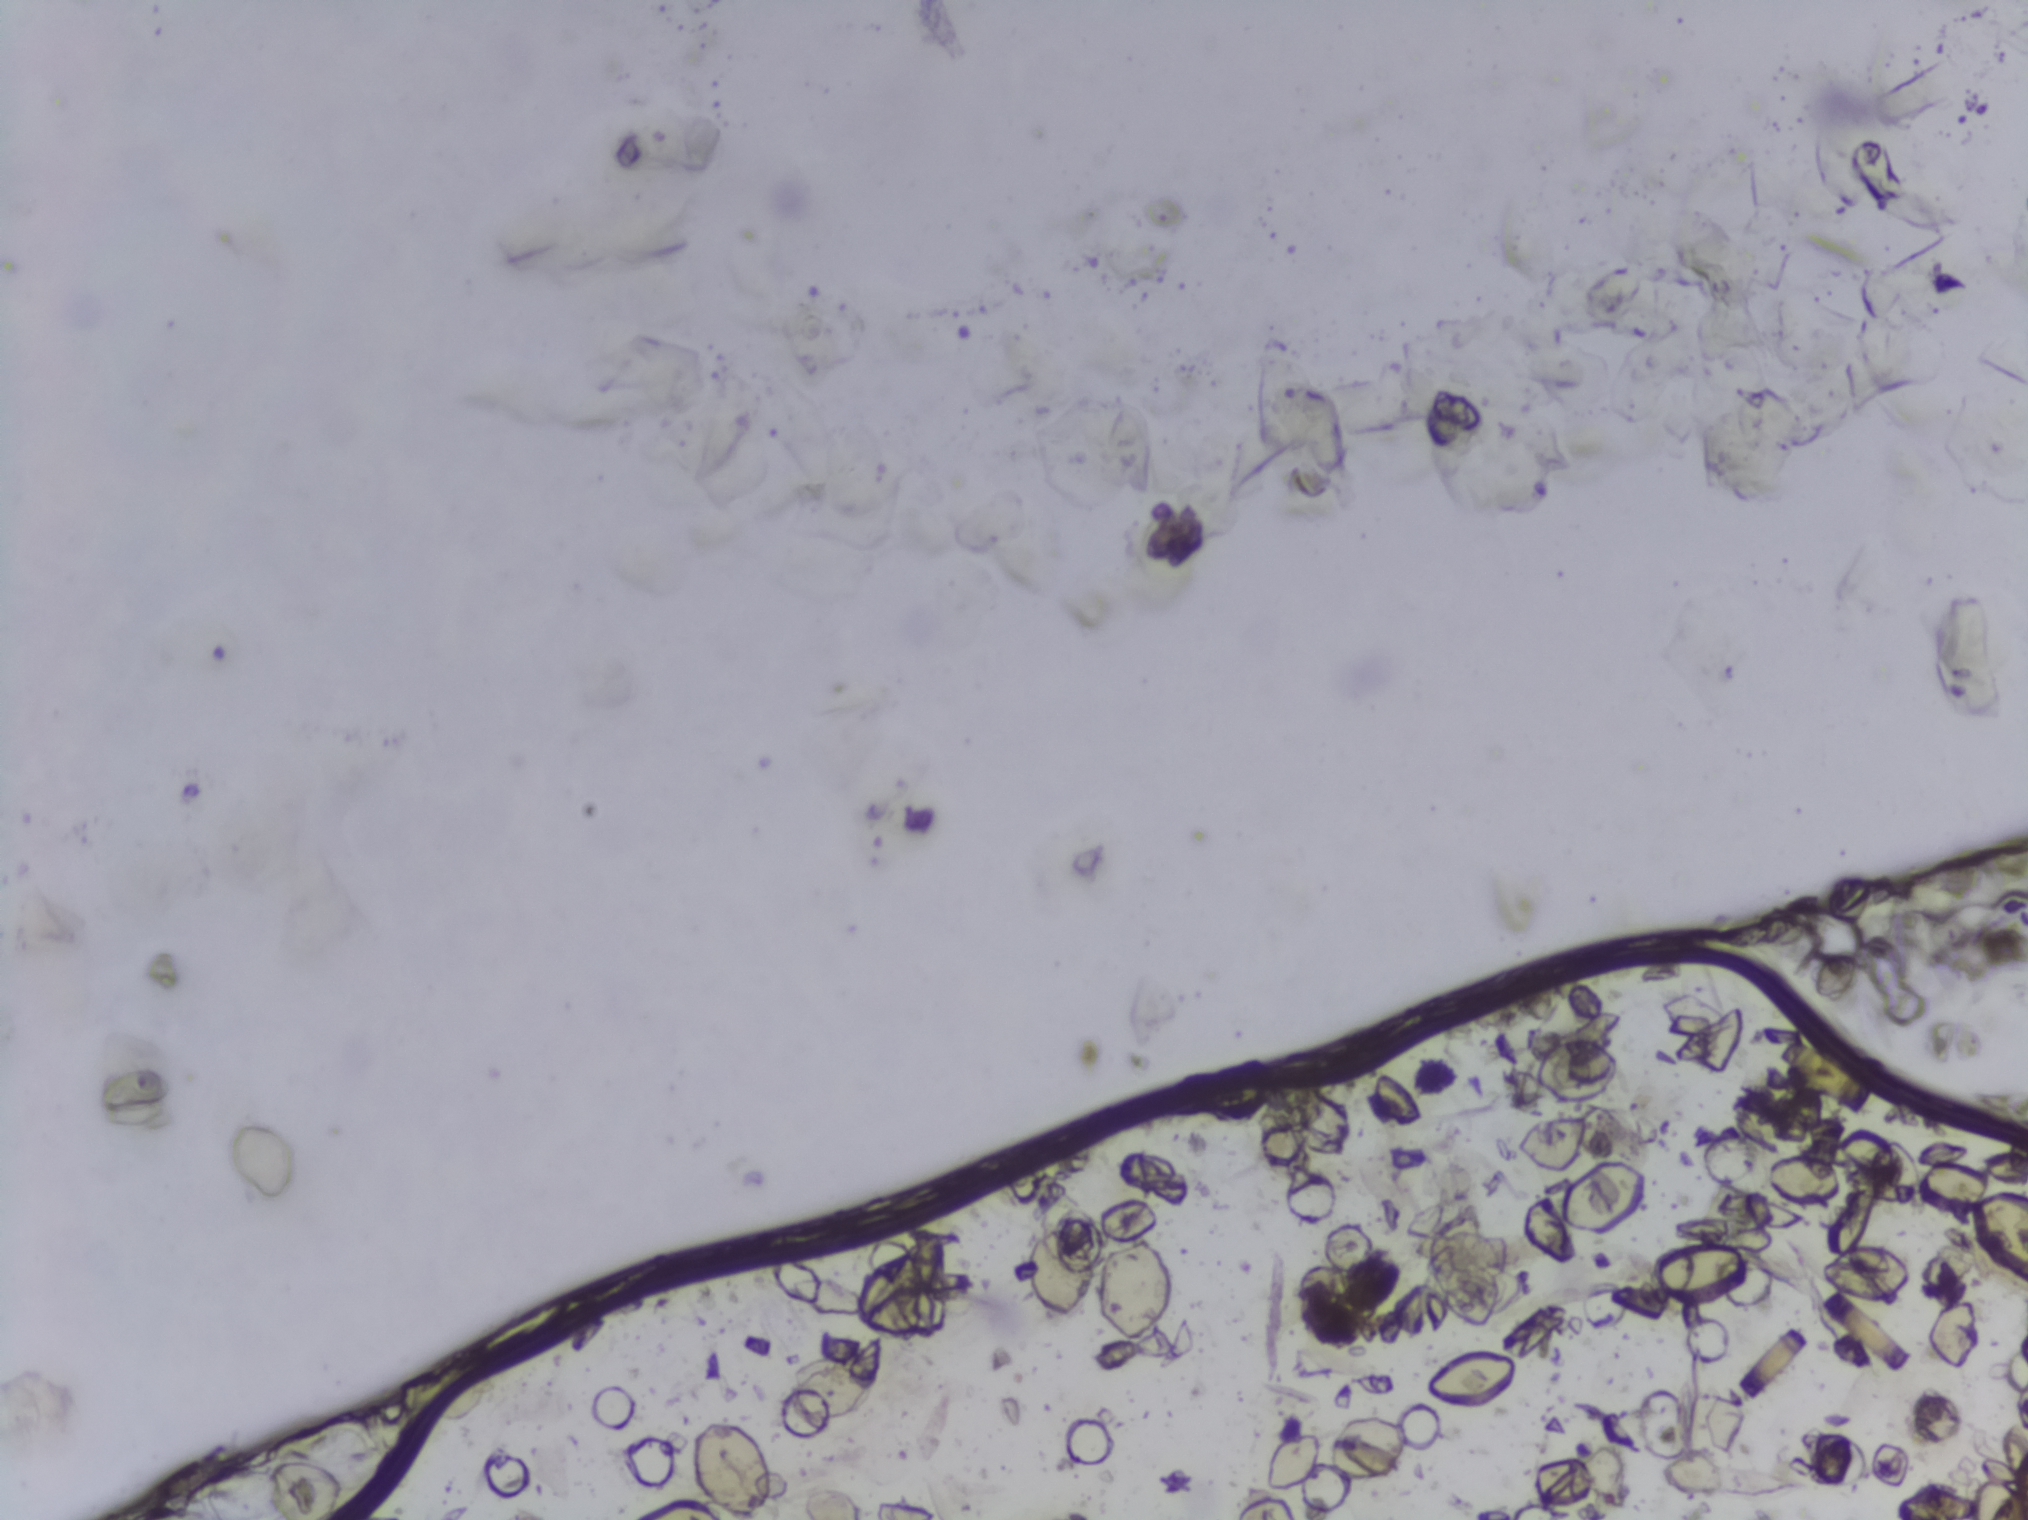
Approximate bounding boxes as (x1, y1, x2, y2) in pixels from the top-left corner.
The expert annotation outlines no Schistosoma egg in this image.
Photomicrograph of a urine filtration membrane, 4× objective.